Photomicrograph of a urine filtration membrane, 4× objective.
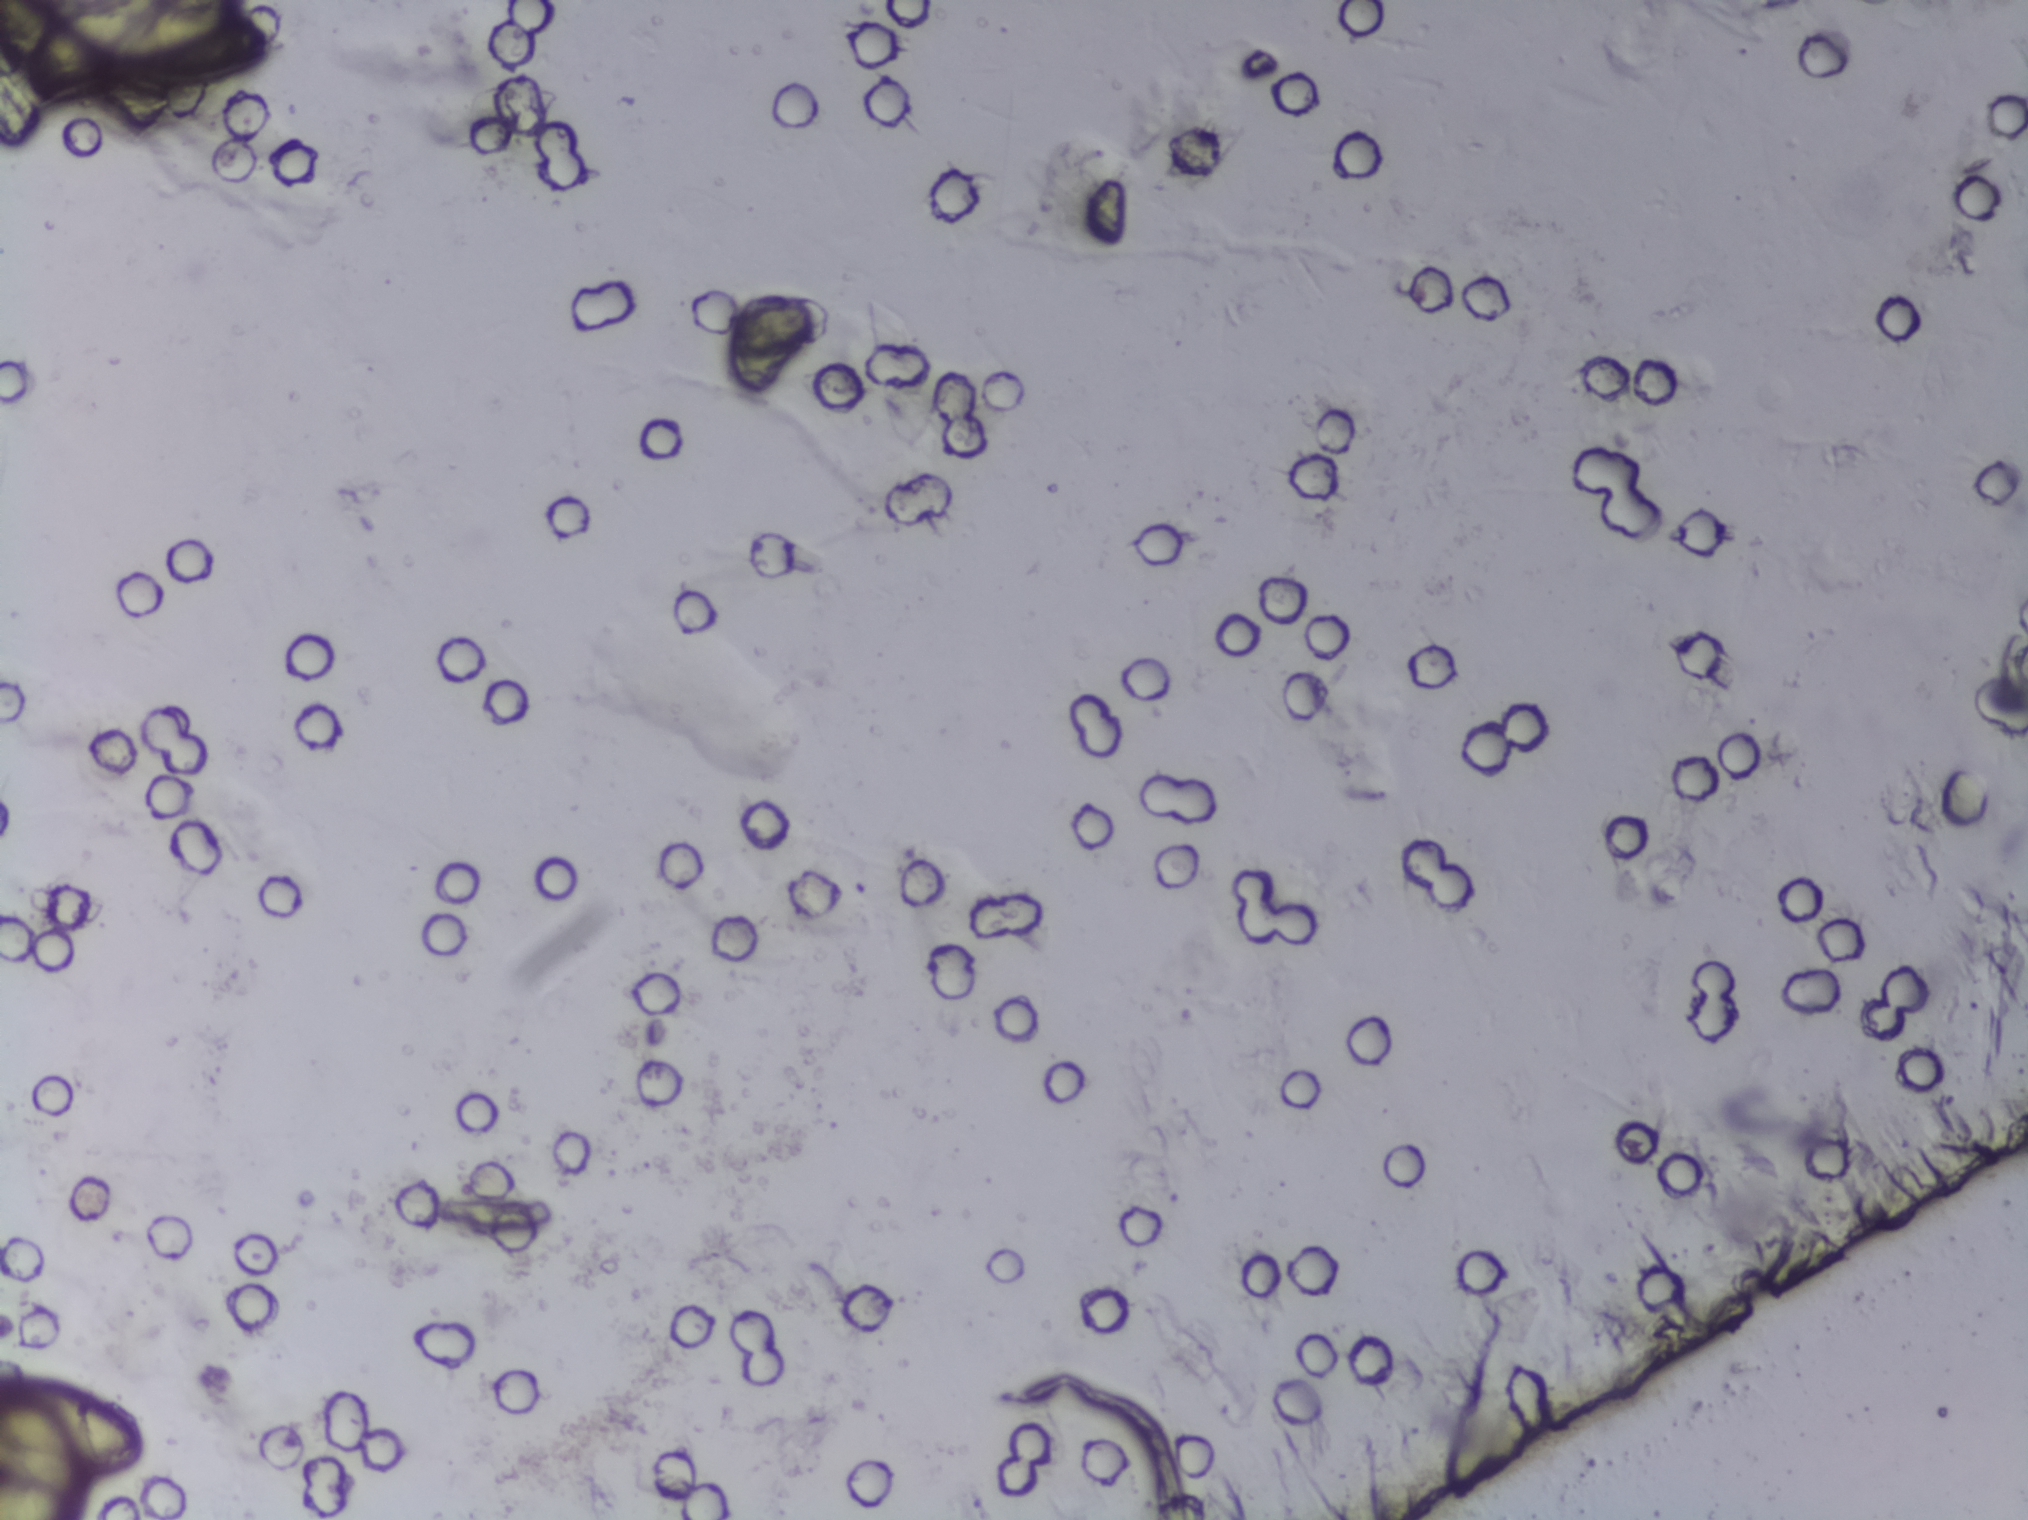
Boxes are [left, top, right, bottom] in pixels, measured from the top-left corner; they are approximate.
Schistosoma eggs, outlined areas: [0, 0, 278, 98] (reaching the left and top edges of the frame); [0, 1367, 152, 1519] (reaching the left and bottom edges of the frame). About 1.3% of the image's pixels are marked (the marked pixels themselves, not the boxes around them). Eggs that touch can end up inside the same outlined area.